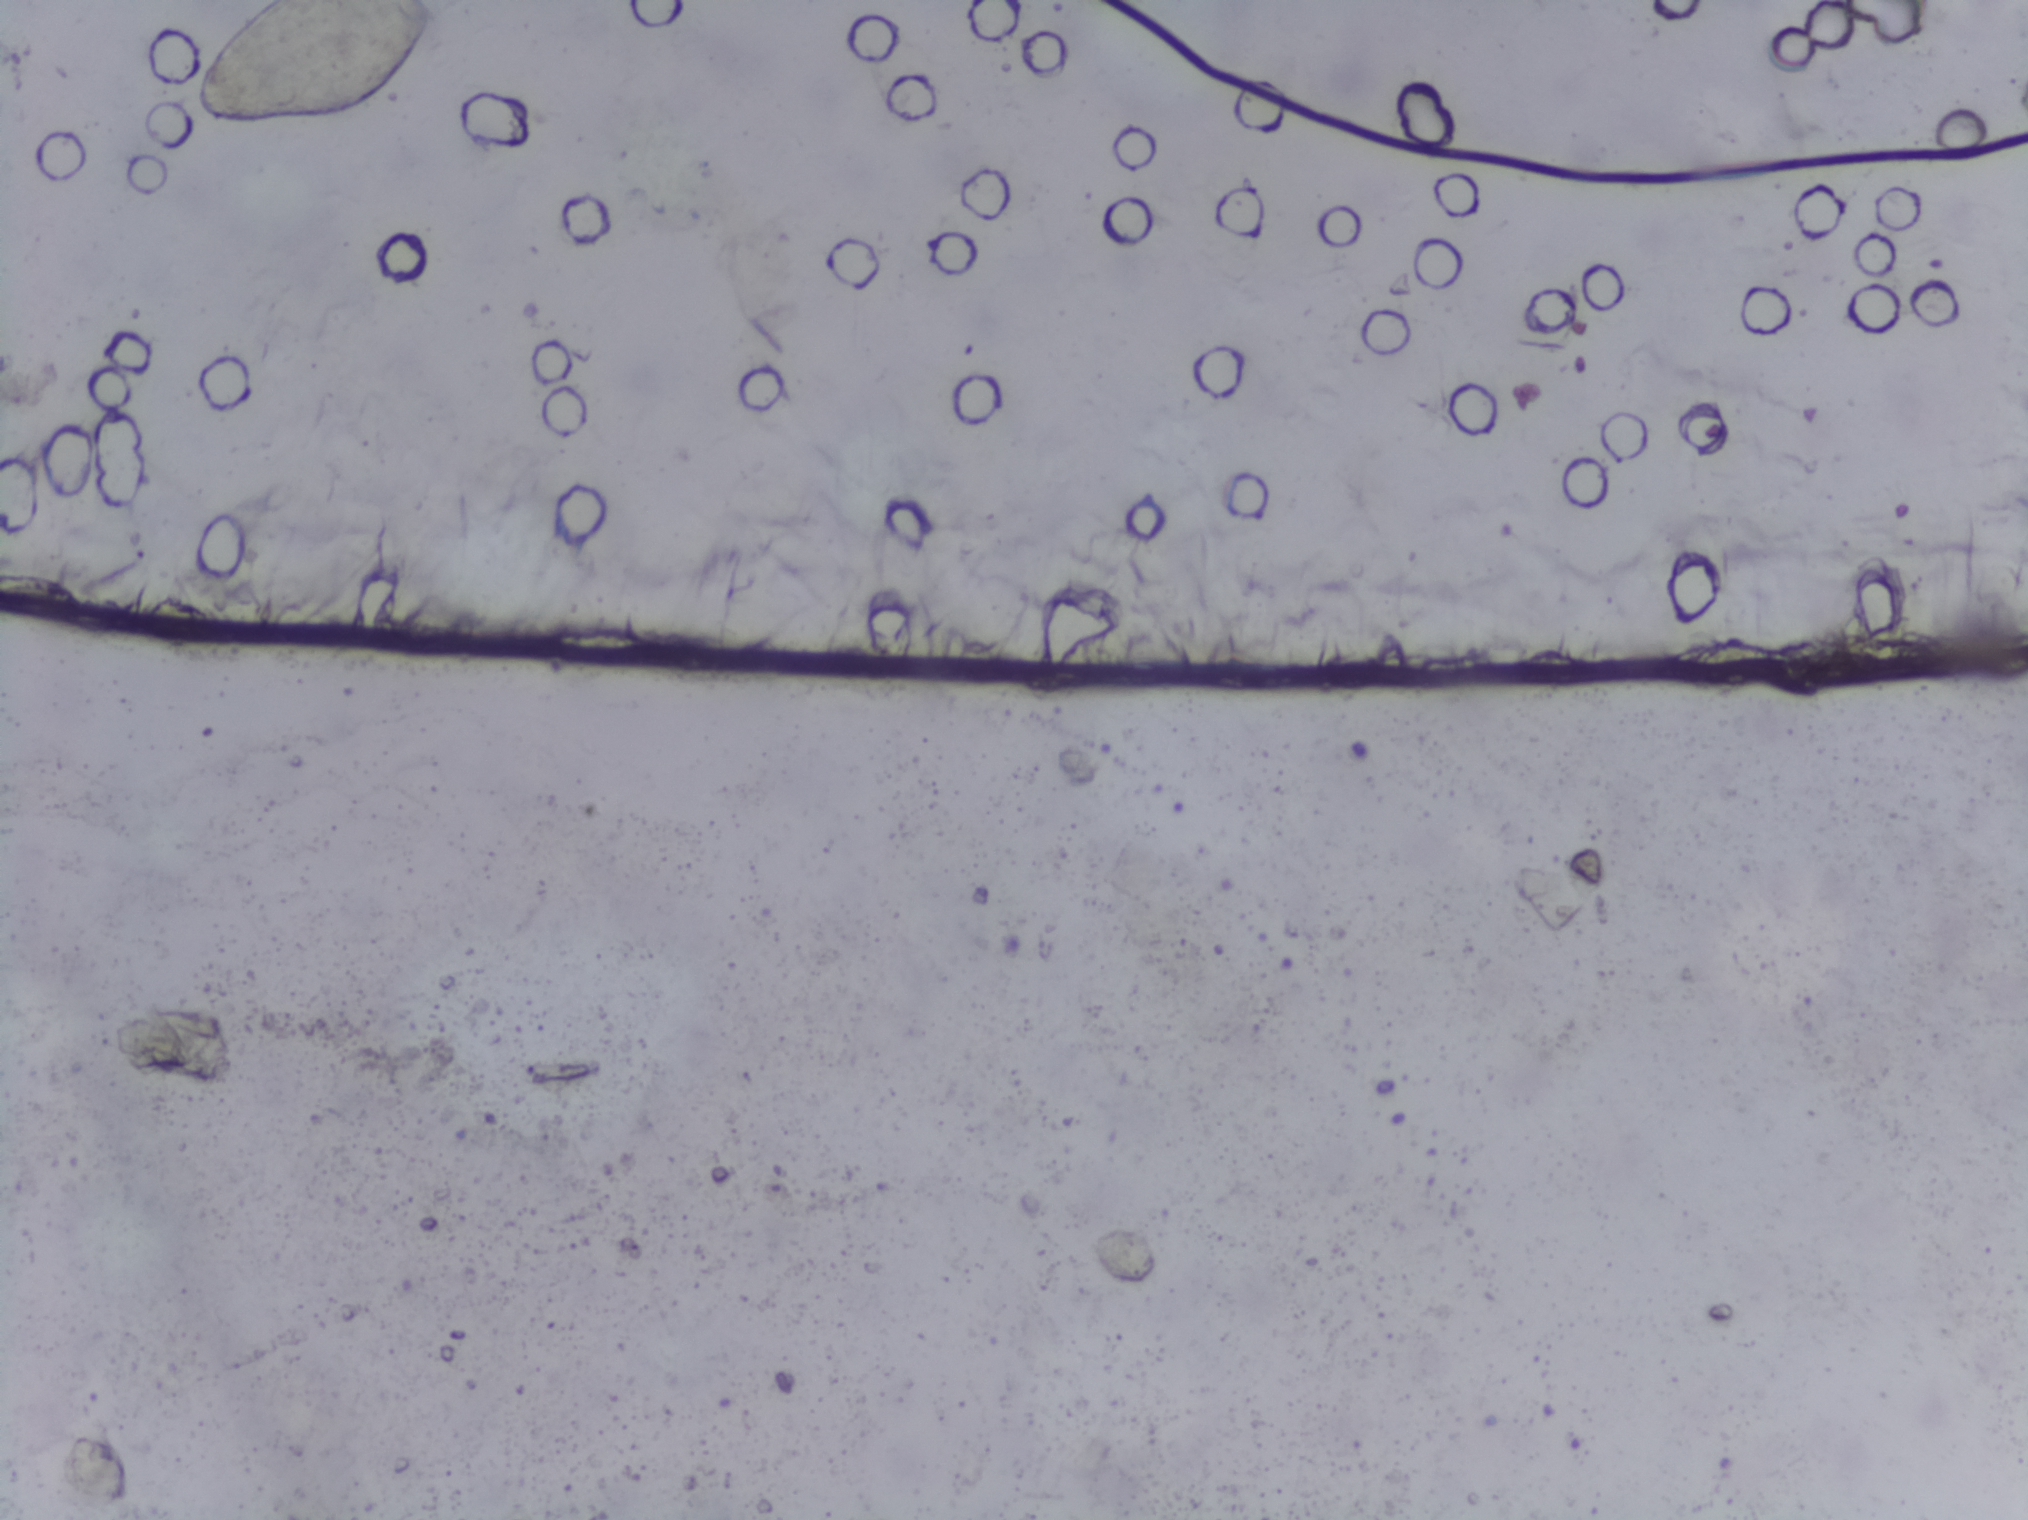
Microscope photograph (4× objective) of a membrane that a urine sample was filtered through.
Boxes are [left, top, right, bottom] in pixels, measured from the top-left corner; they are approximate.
Schistosoma eggs are outlined in the expert annotation at [178, 0, 463, 129] (reaching the top edge of the frame). A single outlined area may contain several eggs.